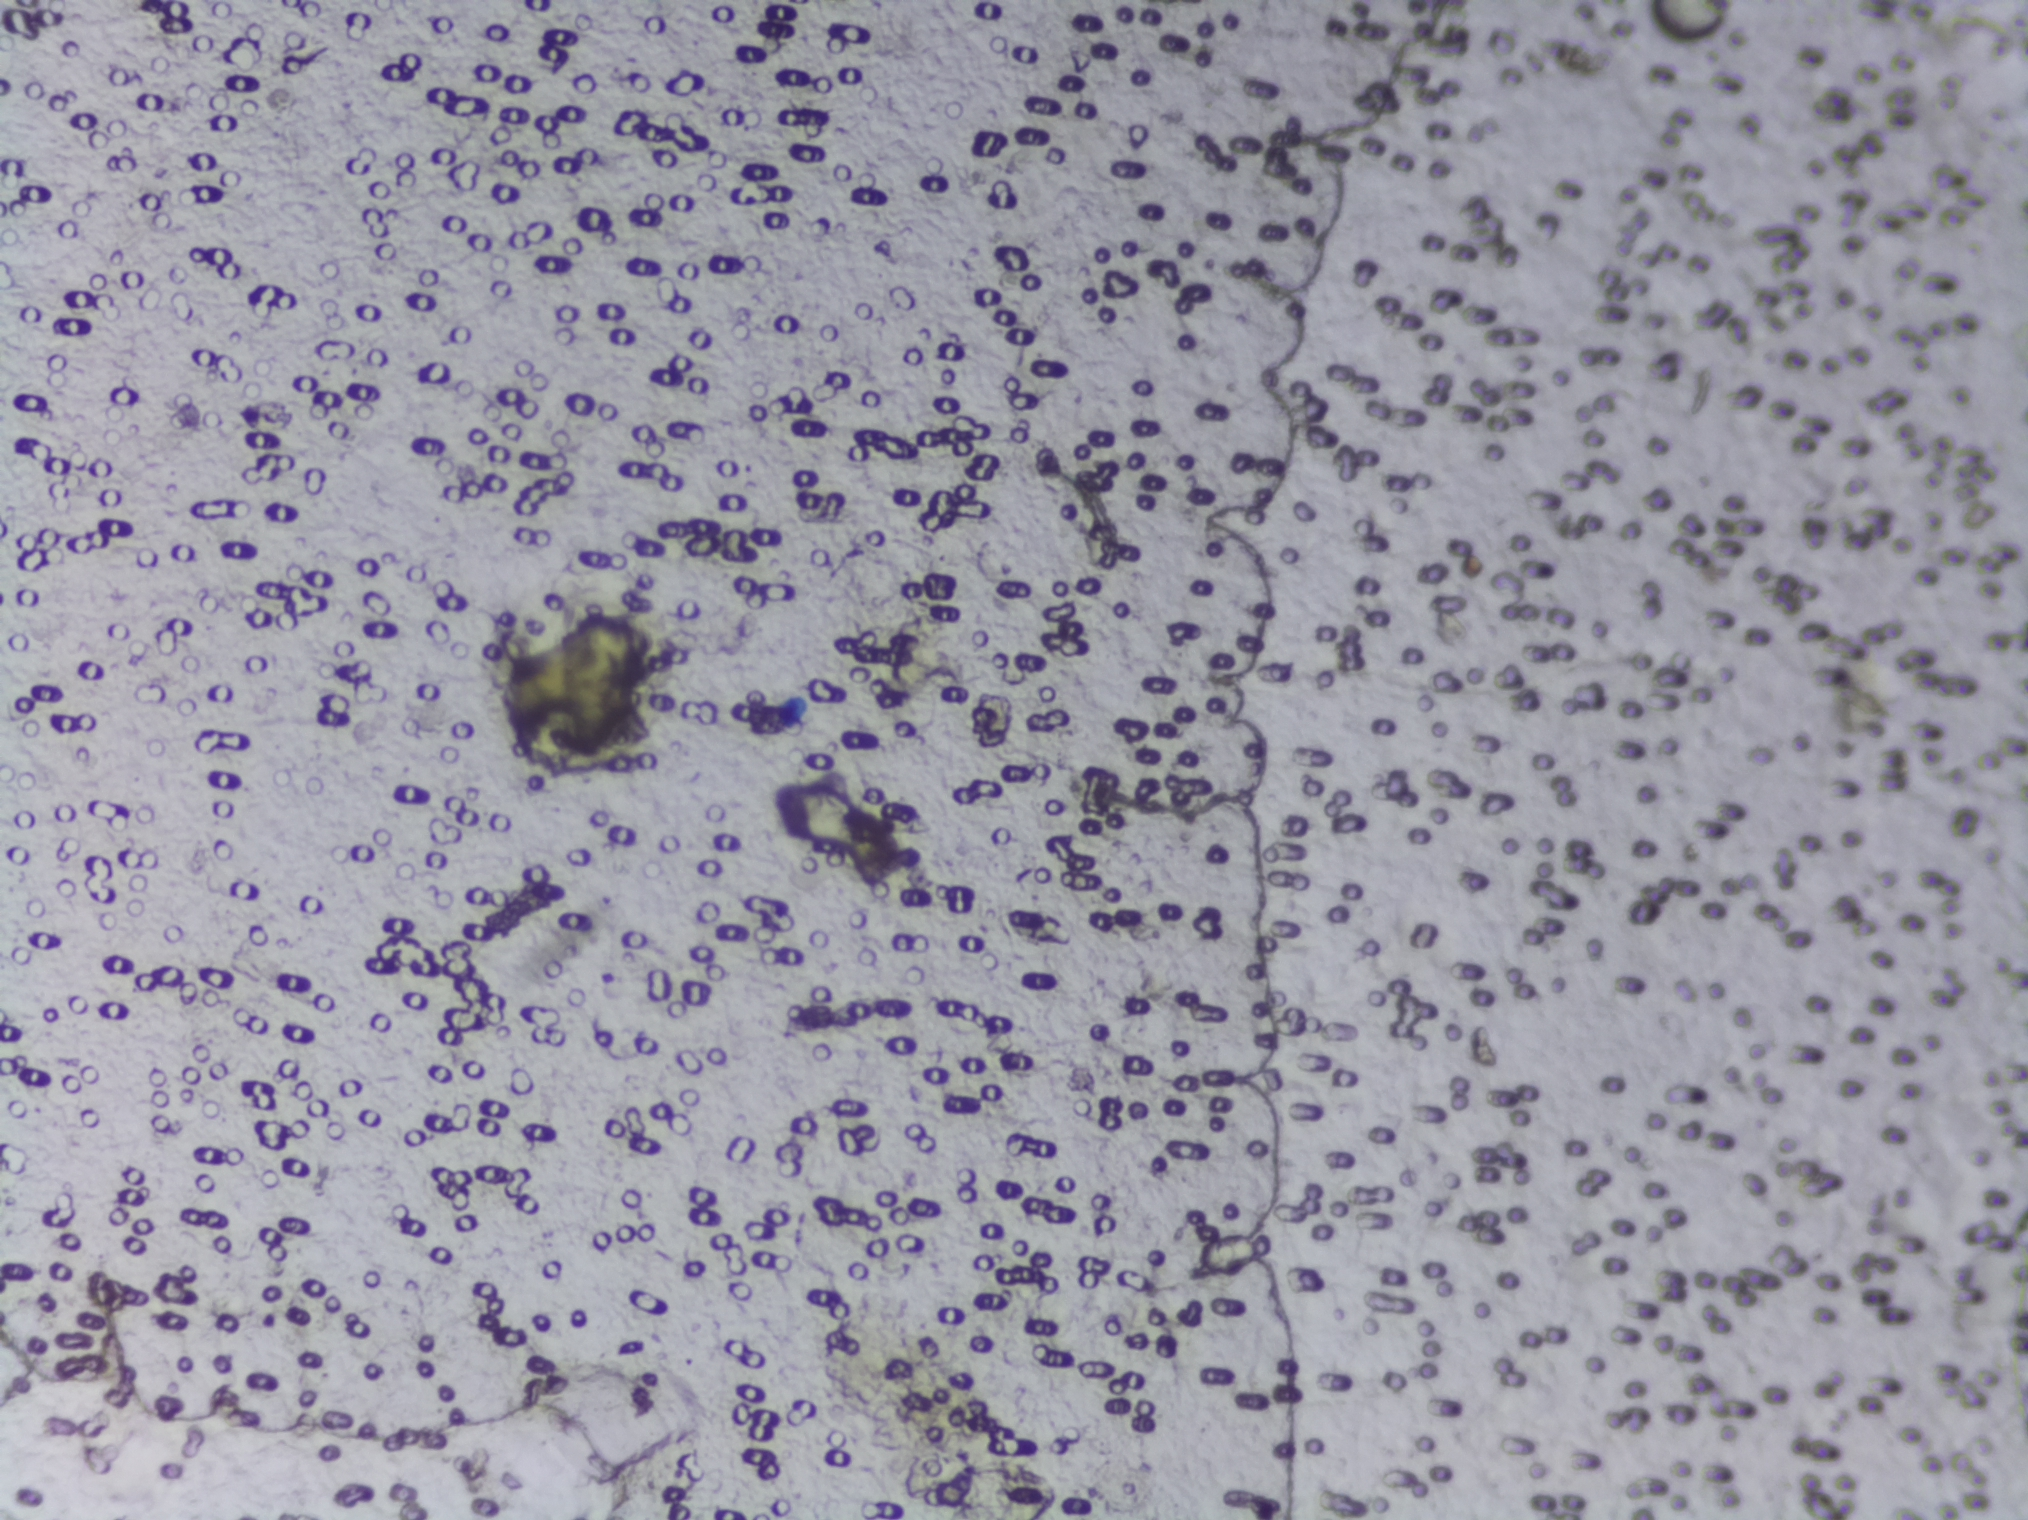
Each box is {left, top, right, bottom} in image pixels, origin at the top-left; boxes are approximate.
The expert annotation marks no Schistosoma egg in this field of view.
Urine filter membrane photographed through a 4× microscope objective. The image covers about 1.5 × 1.1 mm of the membrane.